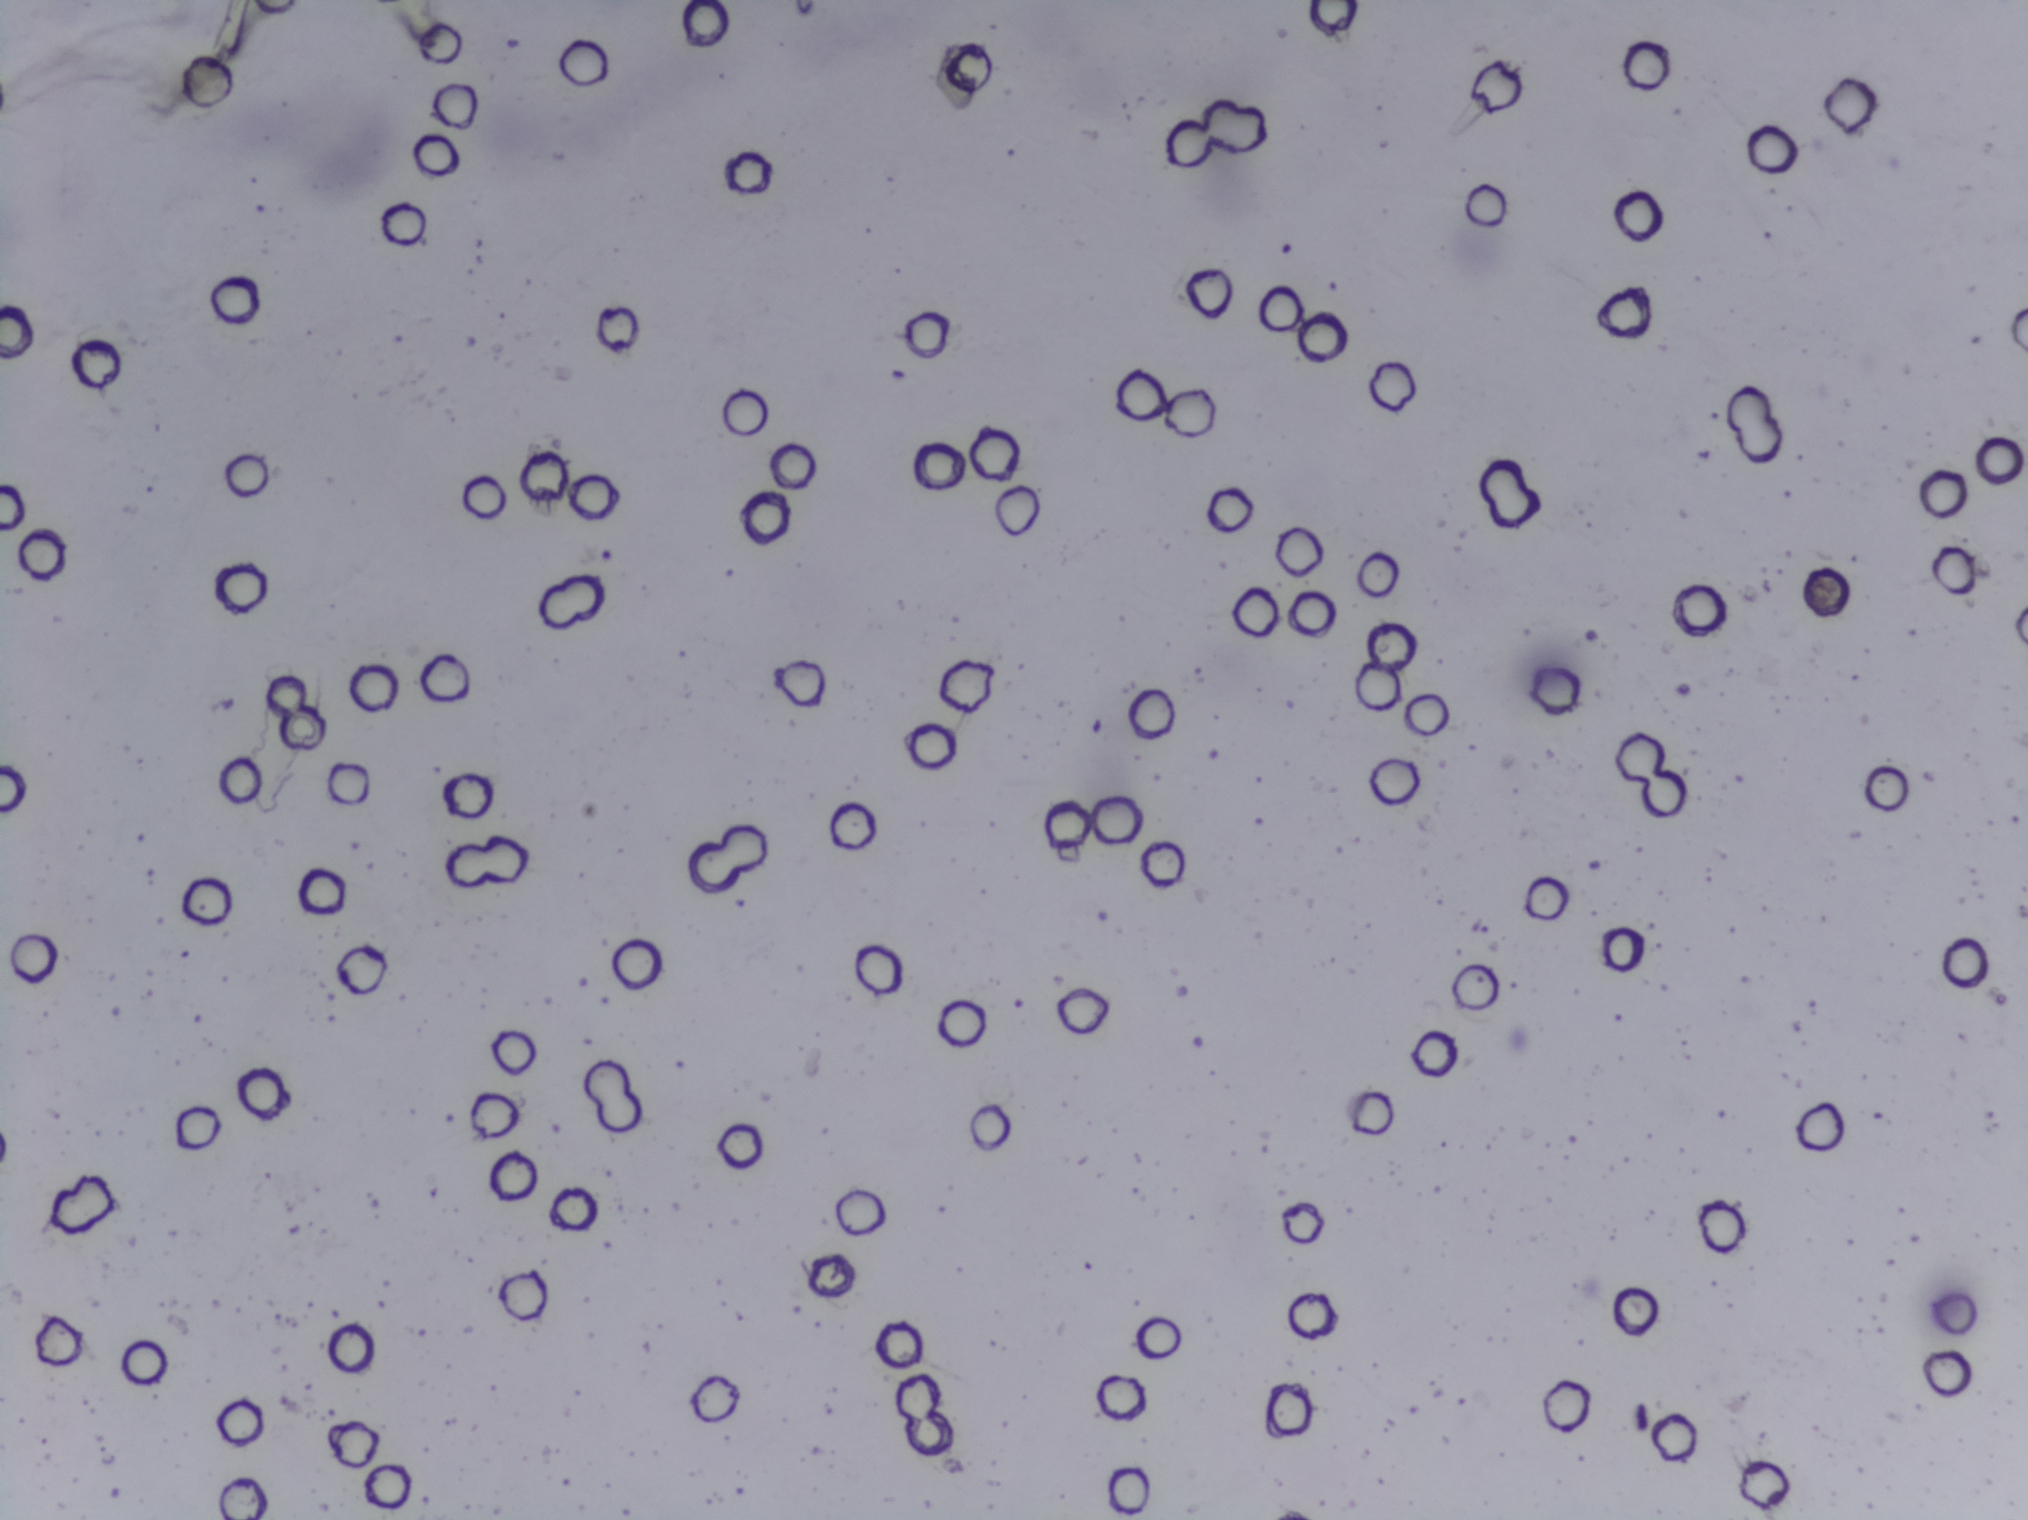
Photomicrograph of a urine filtration membrane, 4× objective.
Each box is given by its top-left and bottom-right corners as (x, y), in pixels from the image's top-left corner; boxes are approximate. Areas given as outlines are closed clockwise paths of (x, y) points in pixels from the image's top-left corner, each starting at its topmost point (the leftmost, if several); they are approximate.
The expert annotation marks no Schistosoma egg in this field of view.